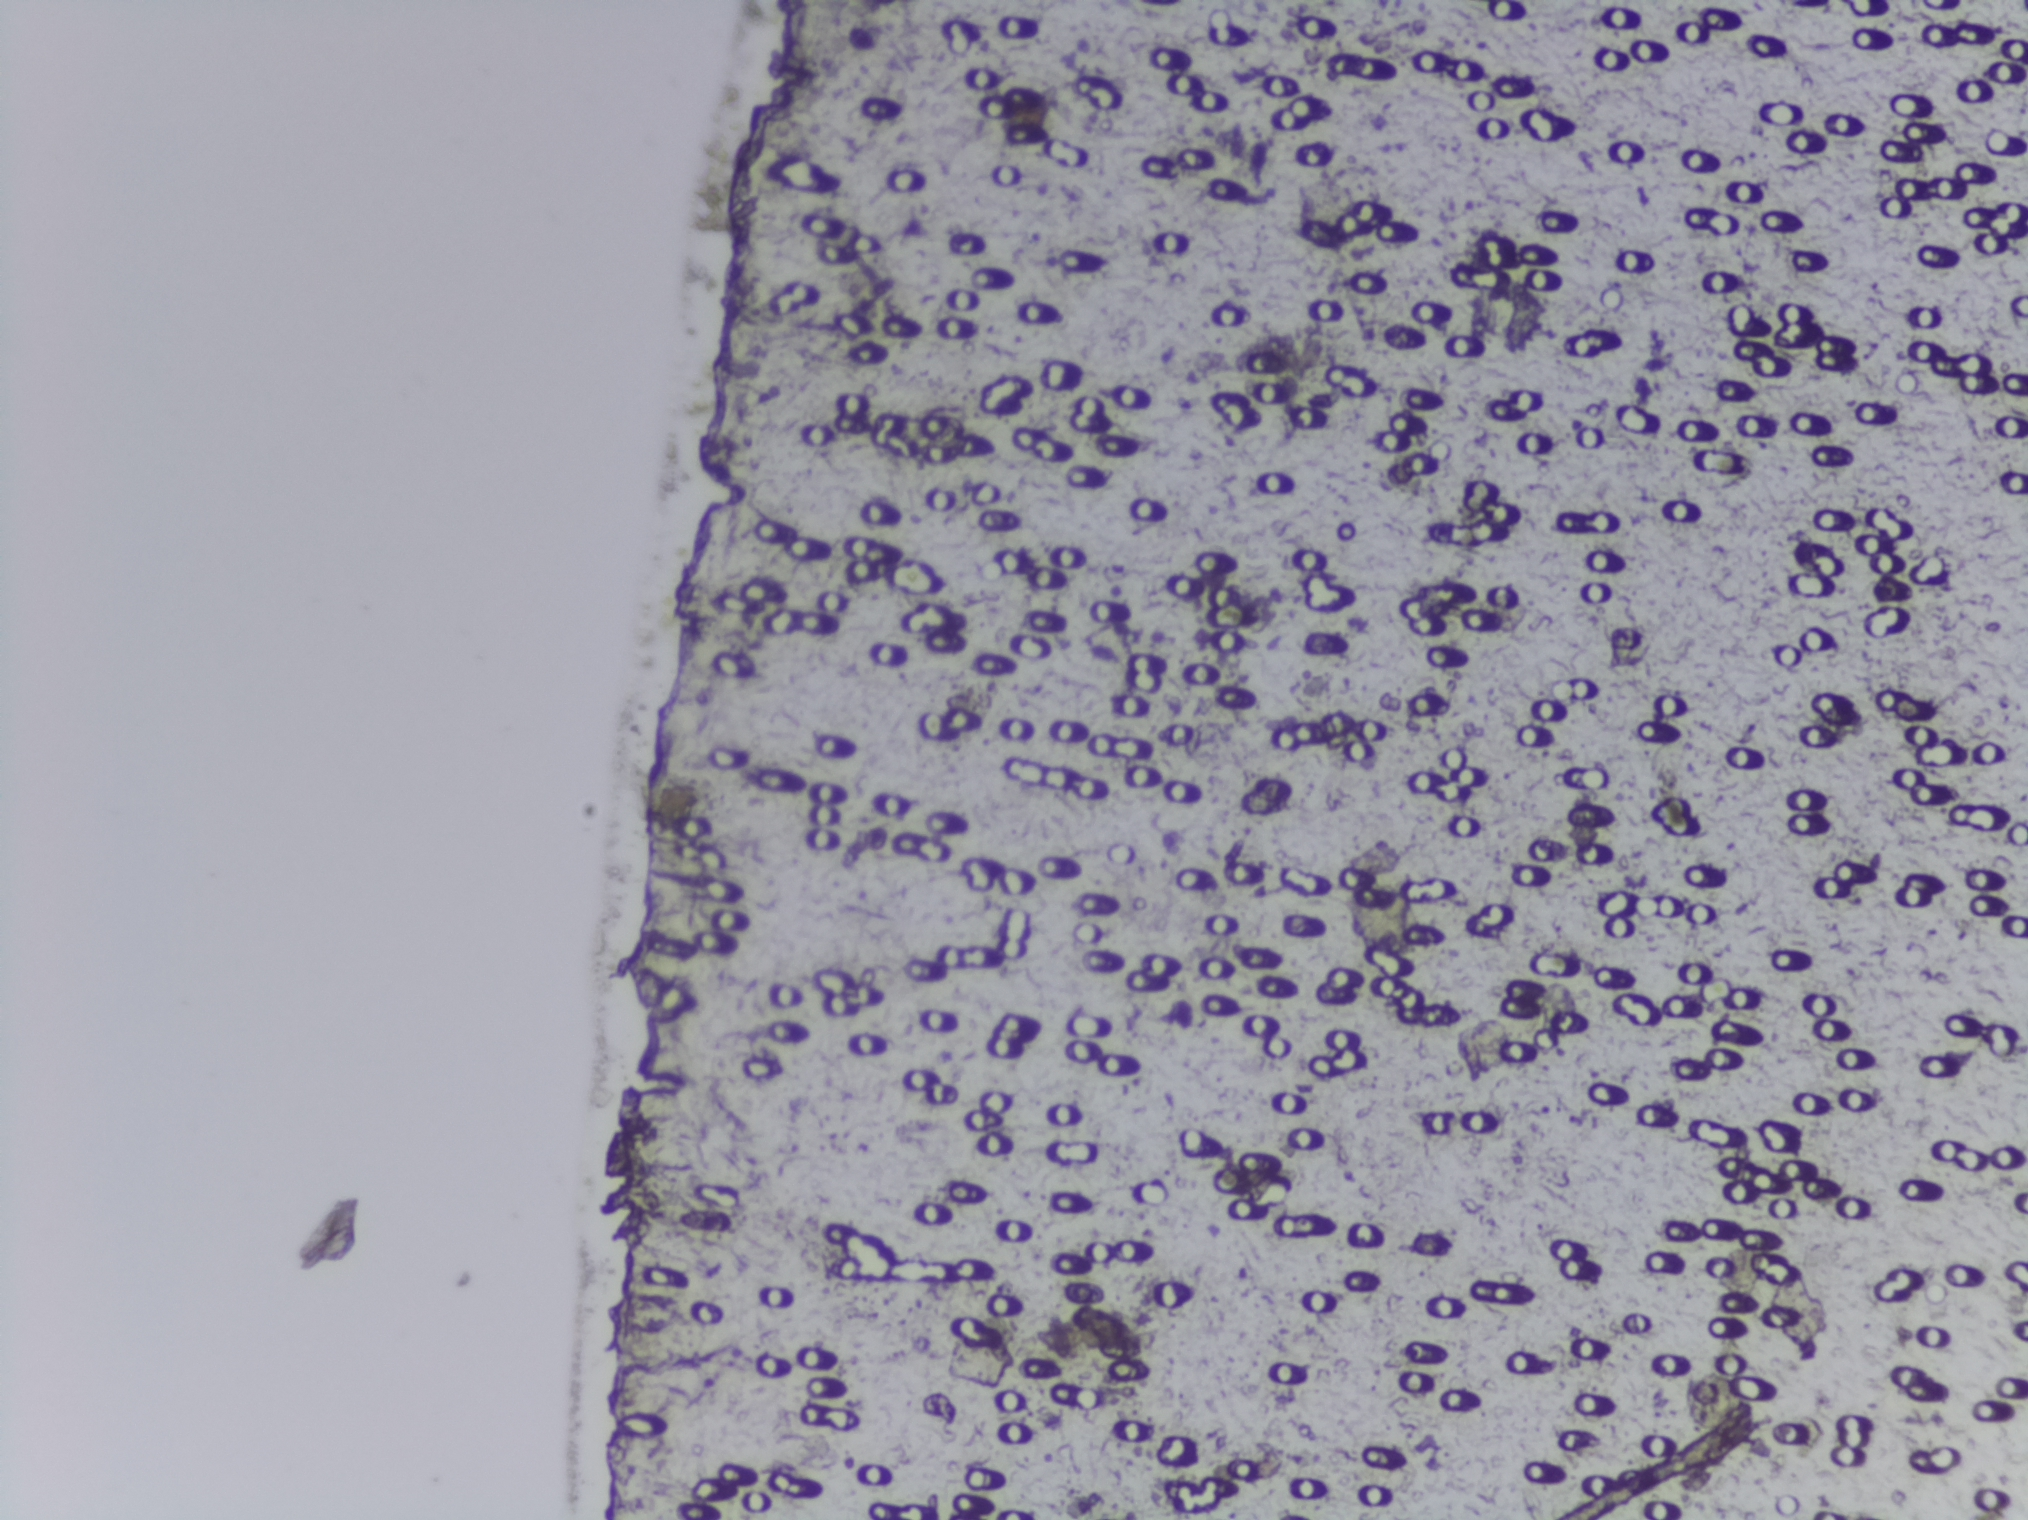
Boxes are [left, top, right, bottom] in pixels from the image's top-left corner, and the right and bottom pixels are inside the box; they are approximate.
Schistosoma eggs: none outlined.
Urine filter membrane photographed through a 4× microscope objective.